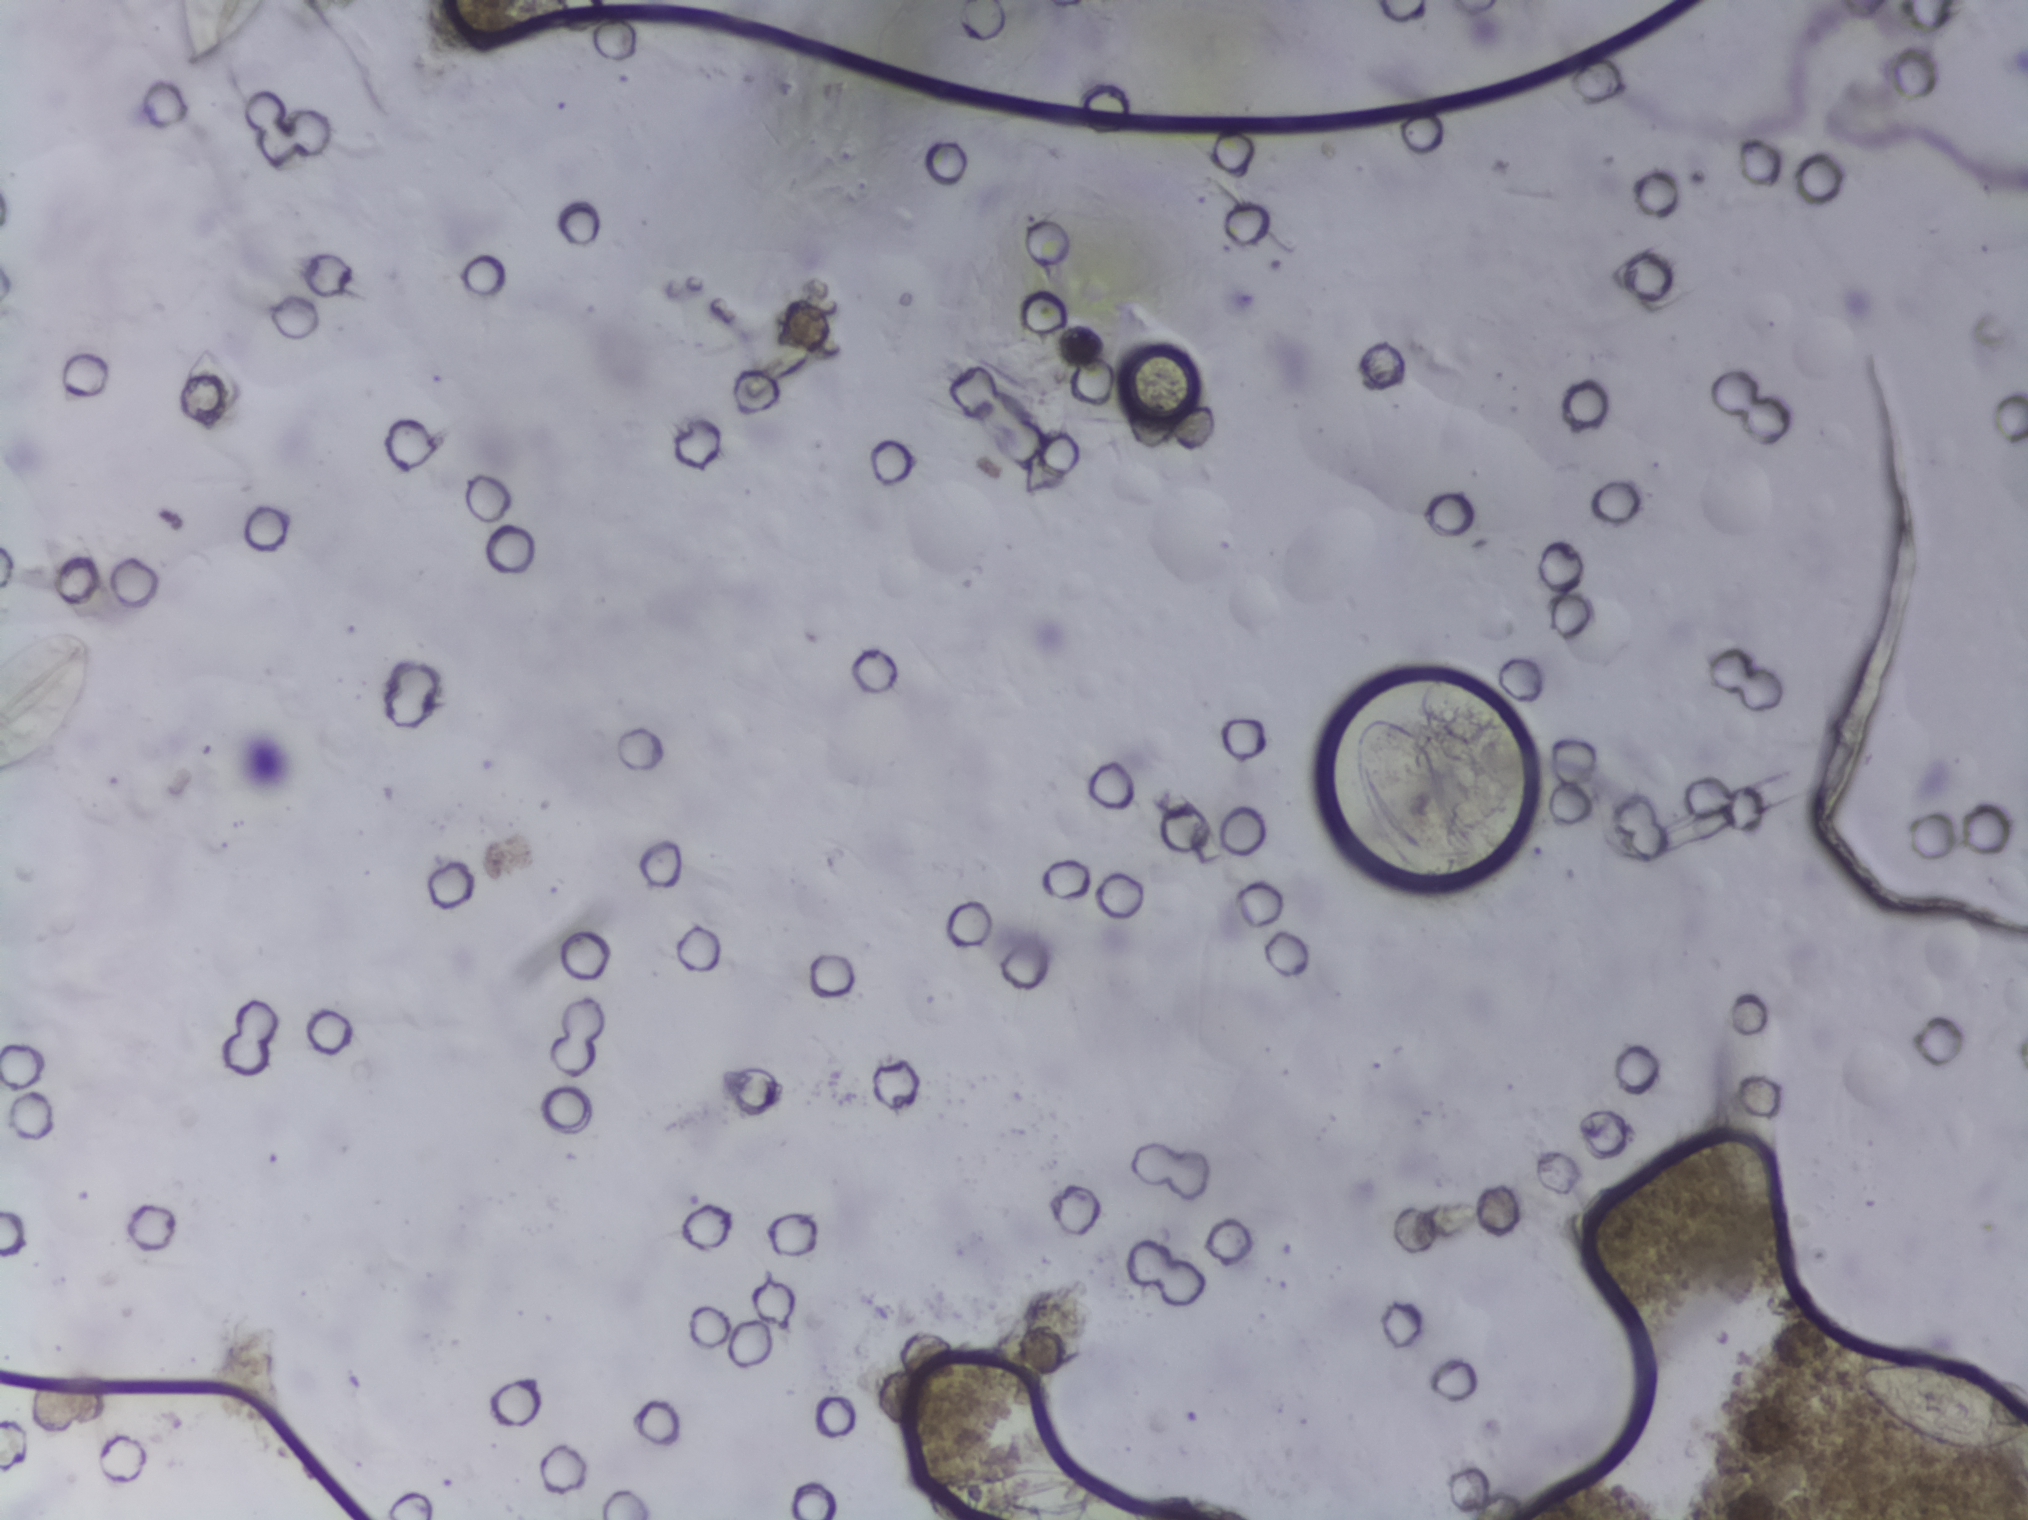
Photograph from an automated digital microscope: urine filter membrane, 4× objective.
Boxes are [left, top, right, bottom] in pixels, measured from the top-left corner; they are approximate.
Findings: four areas outlined as Schistosoma eggs. Locations, left to right: [0, 623, 99, 776] (reaching the left edge of the frame); [164, 0, 273, 75] (reaching the top edge of the frame); [1353, 716, 1458, 875]; [1852, 1352, 2027, 1454] (reaching the right edge of the frame). About 1.3% of the image's pixels are marked (the marked pixels themselves, not the boxes around them). A single outlined area may contain several eggs.